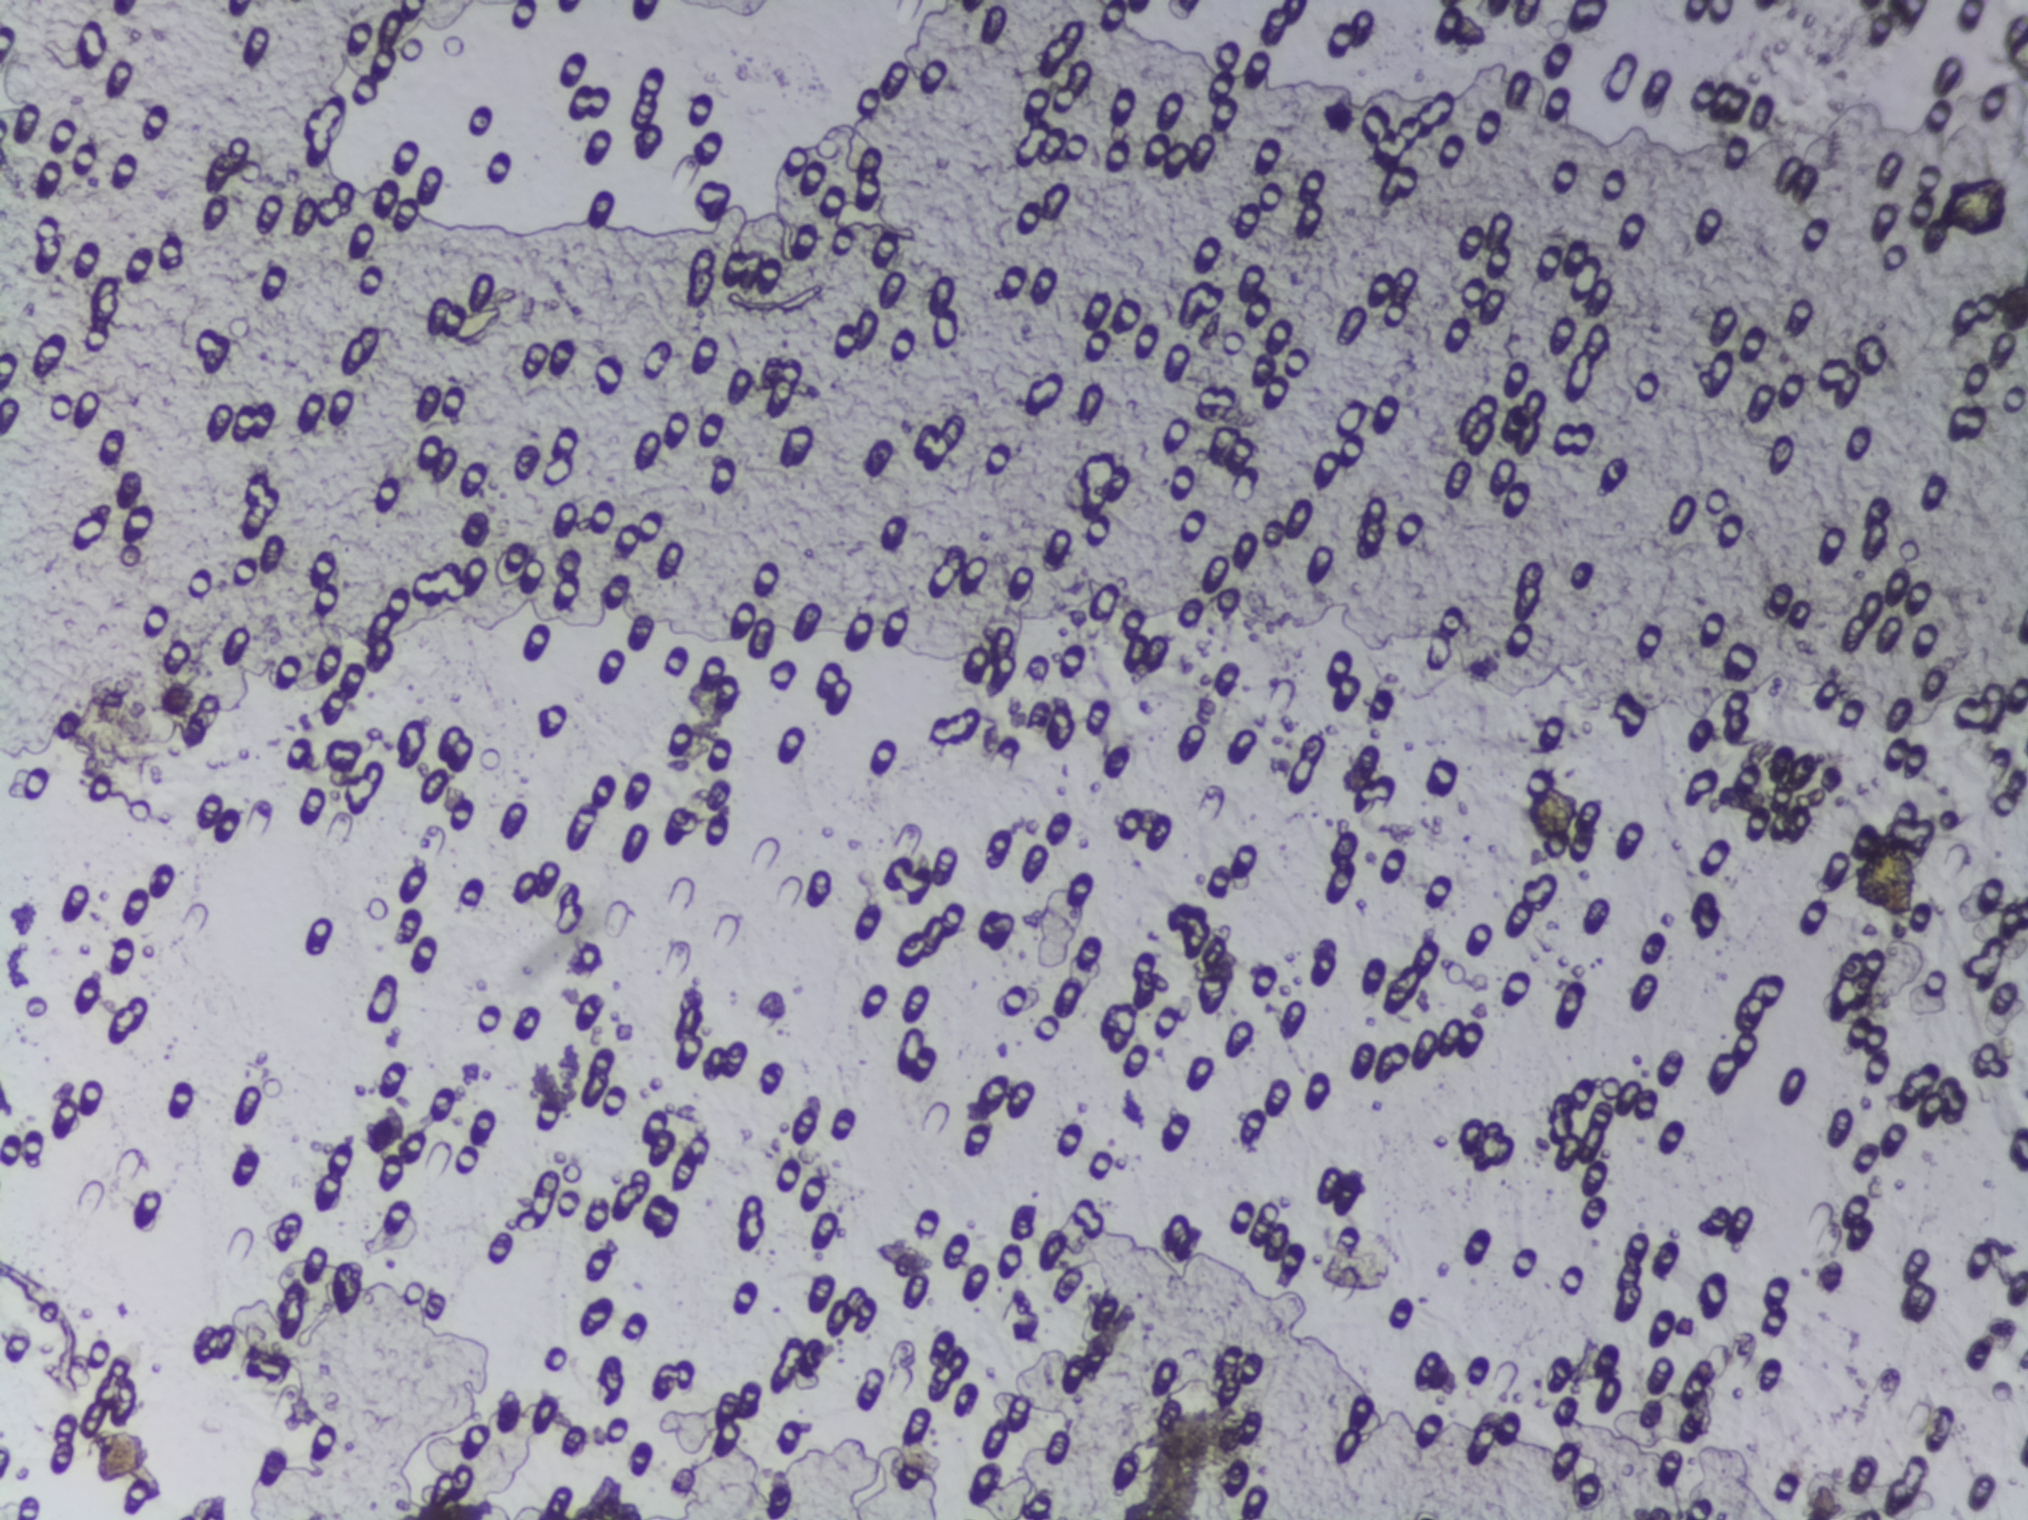
Photograph from an automated digital microscope: urine filter membrane, 4× objective.
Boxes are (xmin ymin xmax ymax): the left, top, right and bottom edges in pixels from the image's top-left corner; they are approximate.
No Schistosoma egg is outlined in this image's expert annotation.